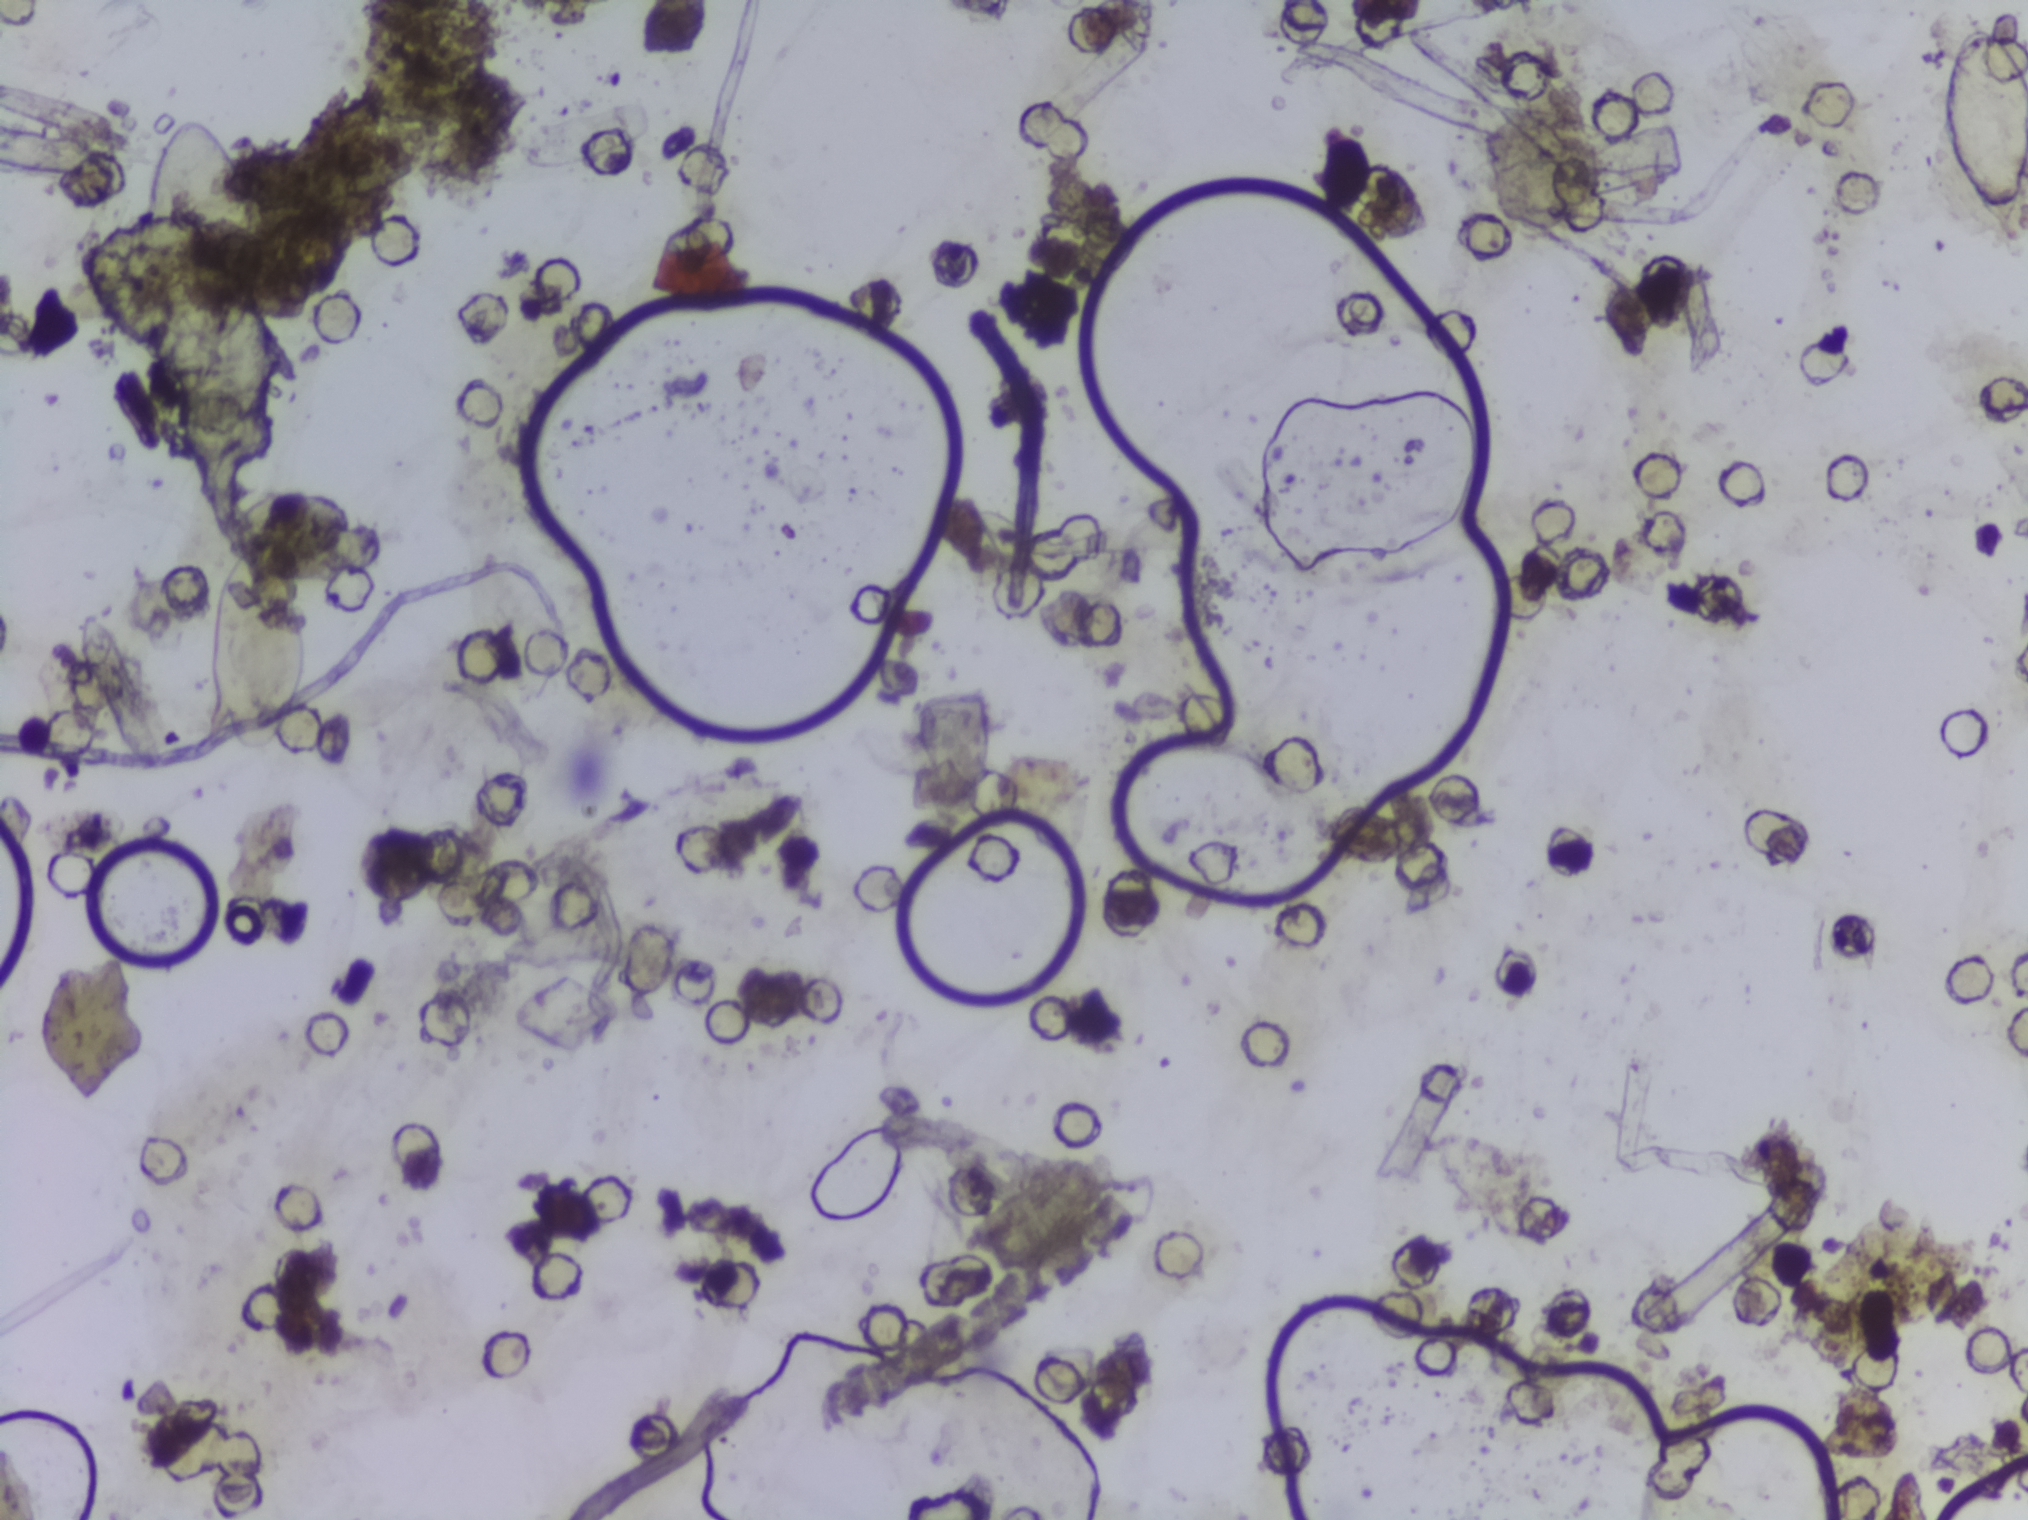
Urine filtration membrane under a 4× objective, photographed by an automated digital microscope. The image covers about 1.5 × 1.1 mm of the membrane.
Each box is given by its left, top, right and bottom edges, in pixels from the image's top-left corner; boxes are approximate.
Schistosoma eggs are outlined in the expert annotation at (left=145, top=116, right=272, bottom=362); (left=200, top=527, right=310, bottom=756); (left=1941, top=18, right=2027, bottom=237) (reaching the right edge of the frame). Eggs that touch can end up inside the same outlined area.